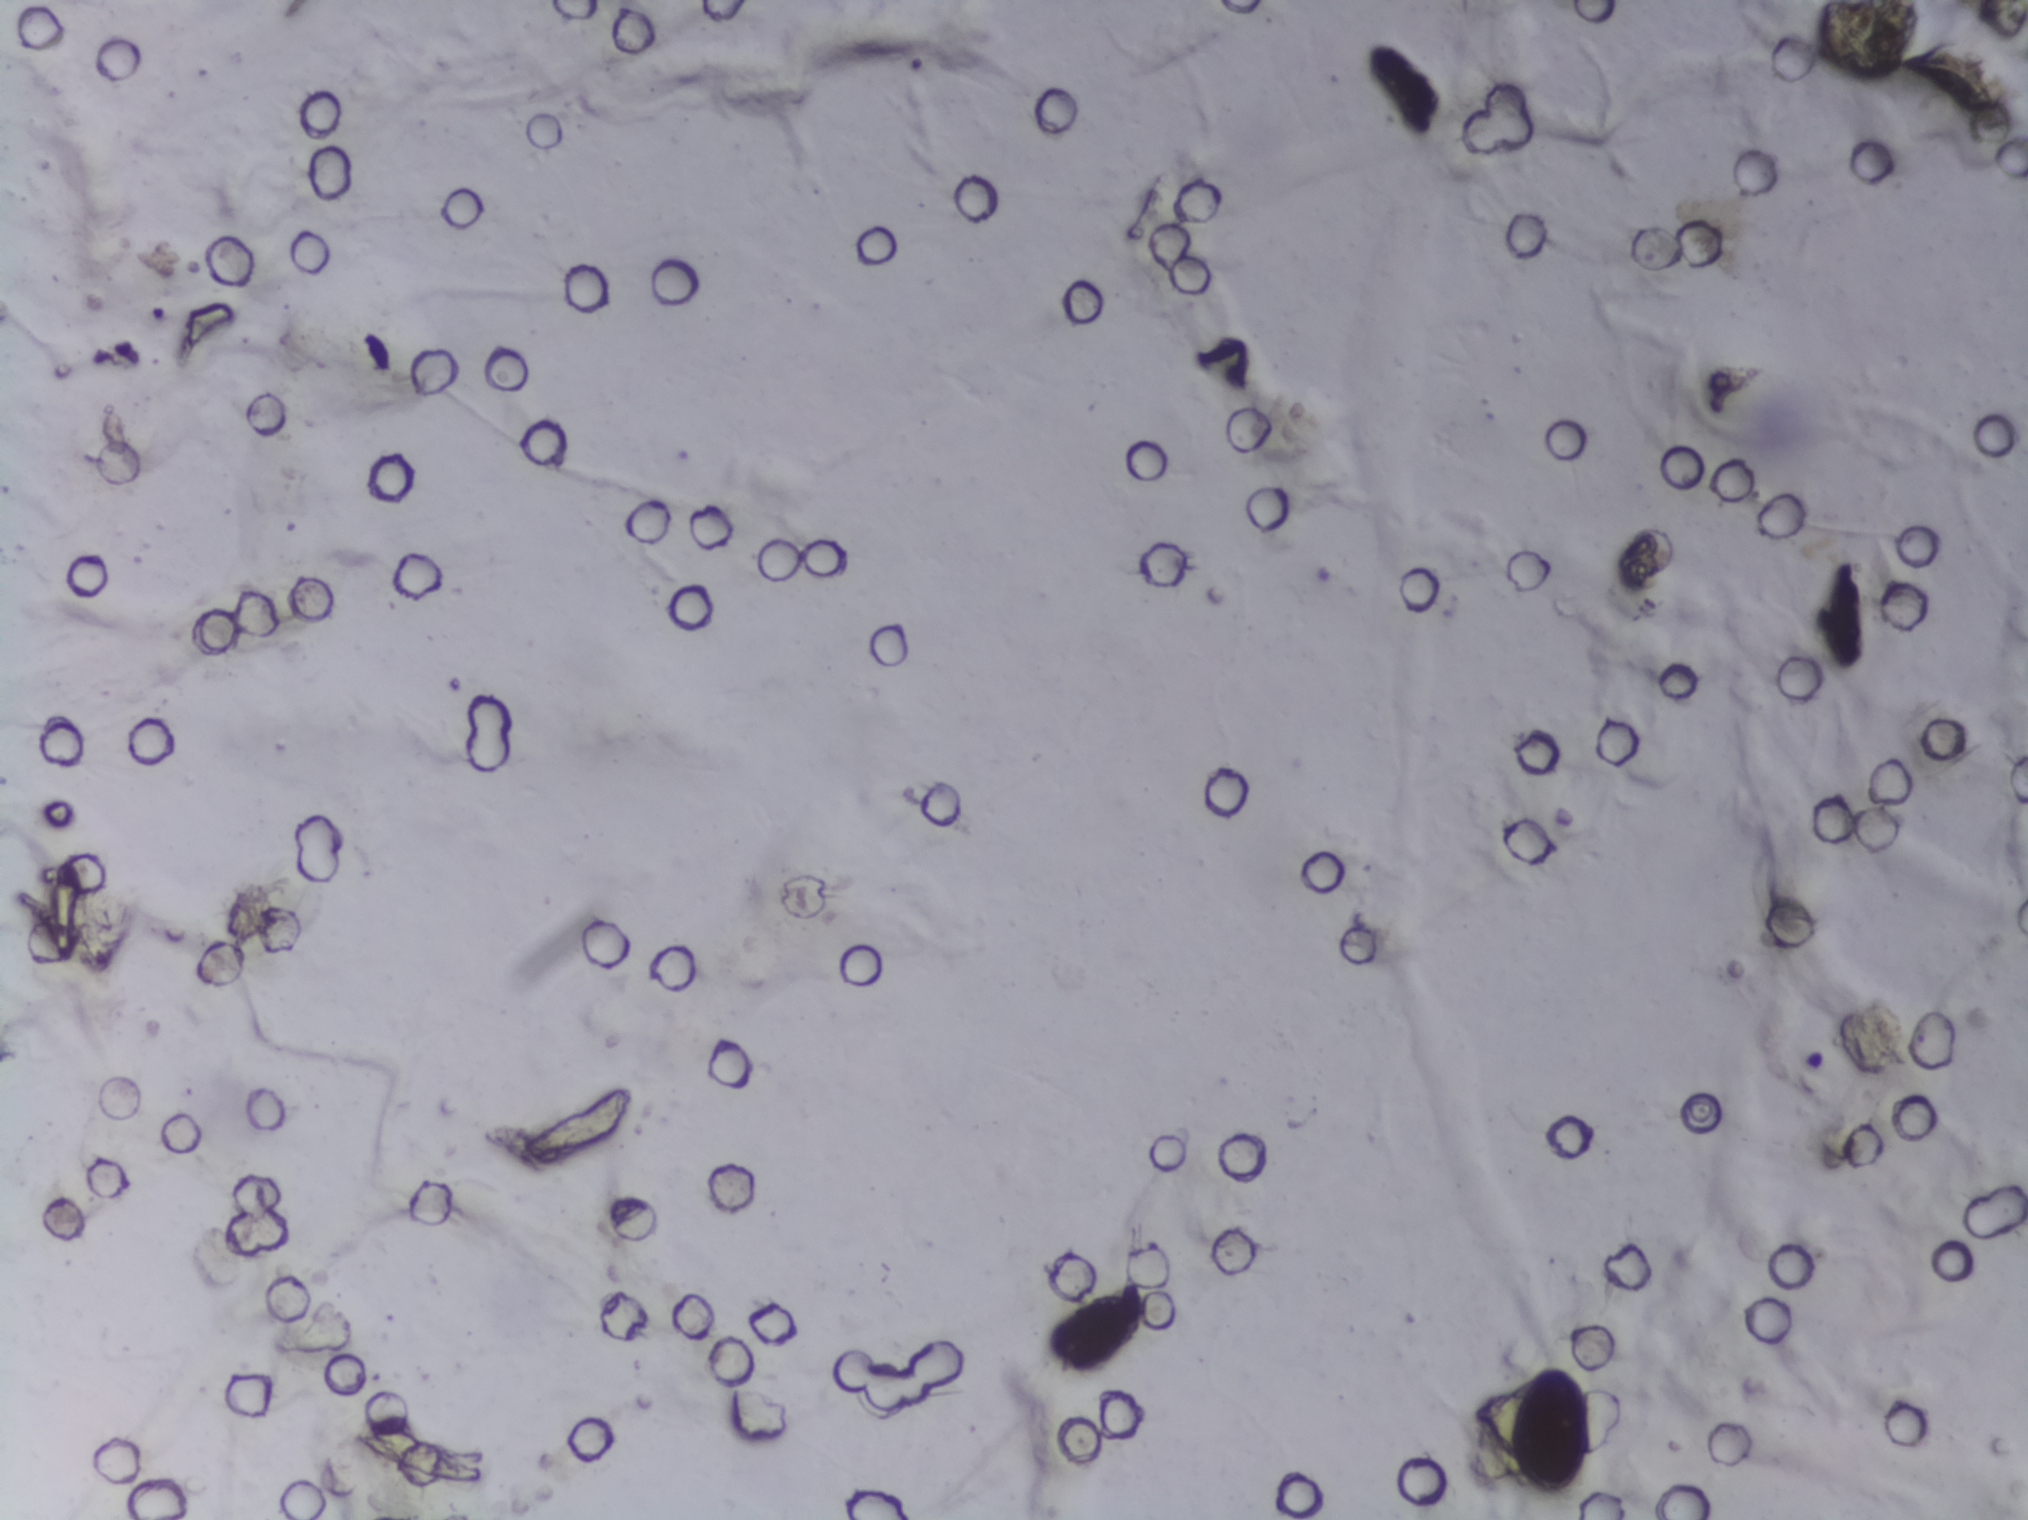
Photomicrograph of a urine filtration membrane, 4× objective.
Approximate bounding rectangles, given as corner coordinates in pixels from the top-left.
The expert annotation marks no Schistosoma egg in this field of view.